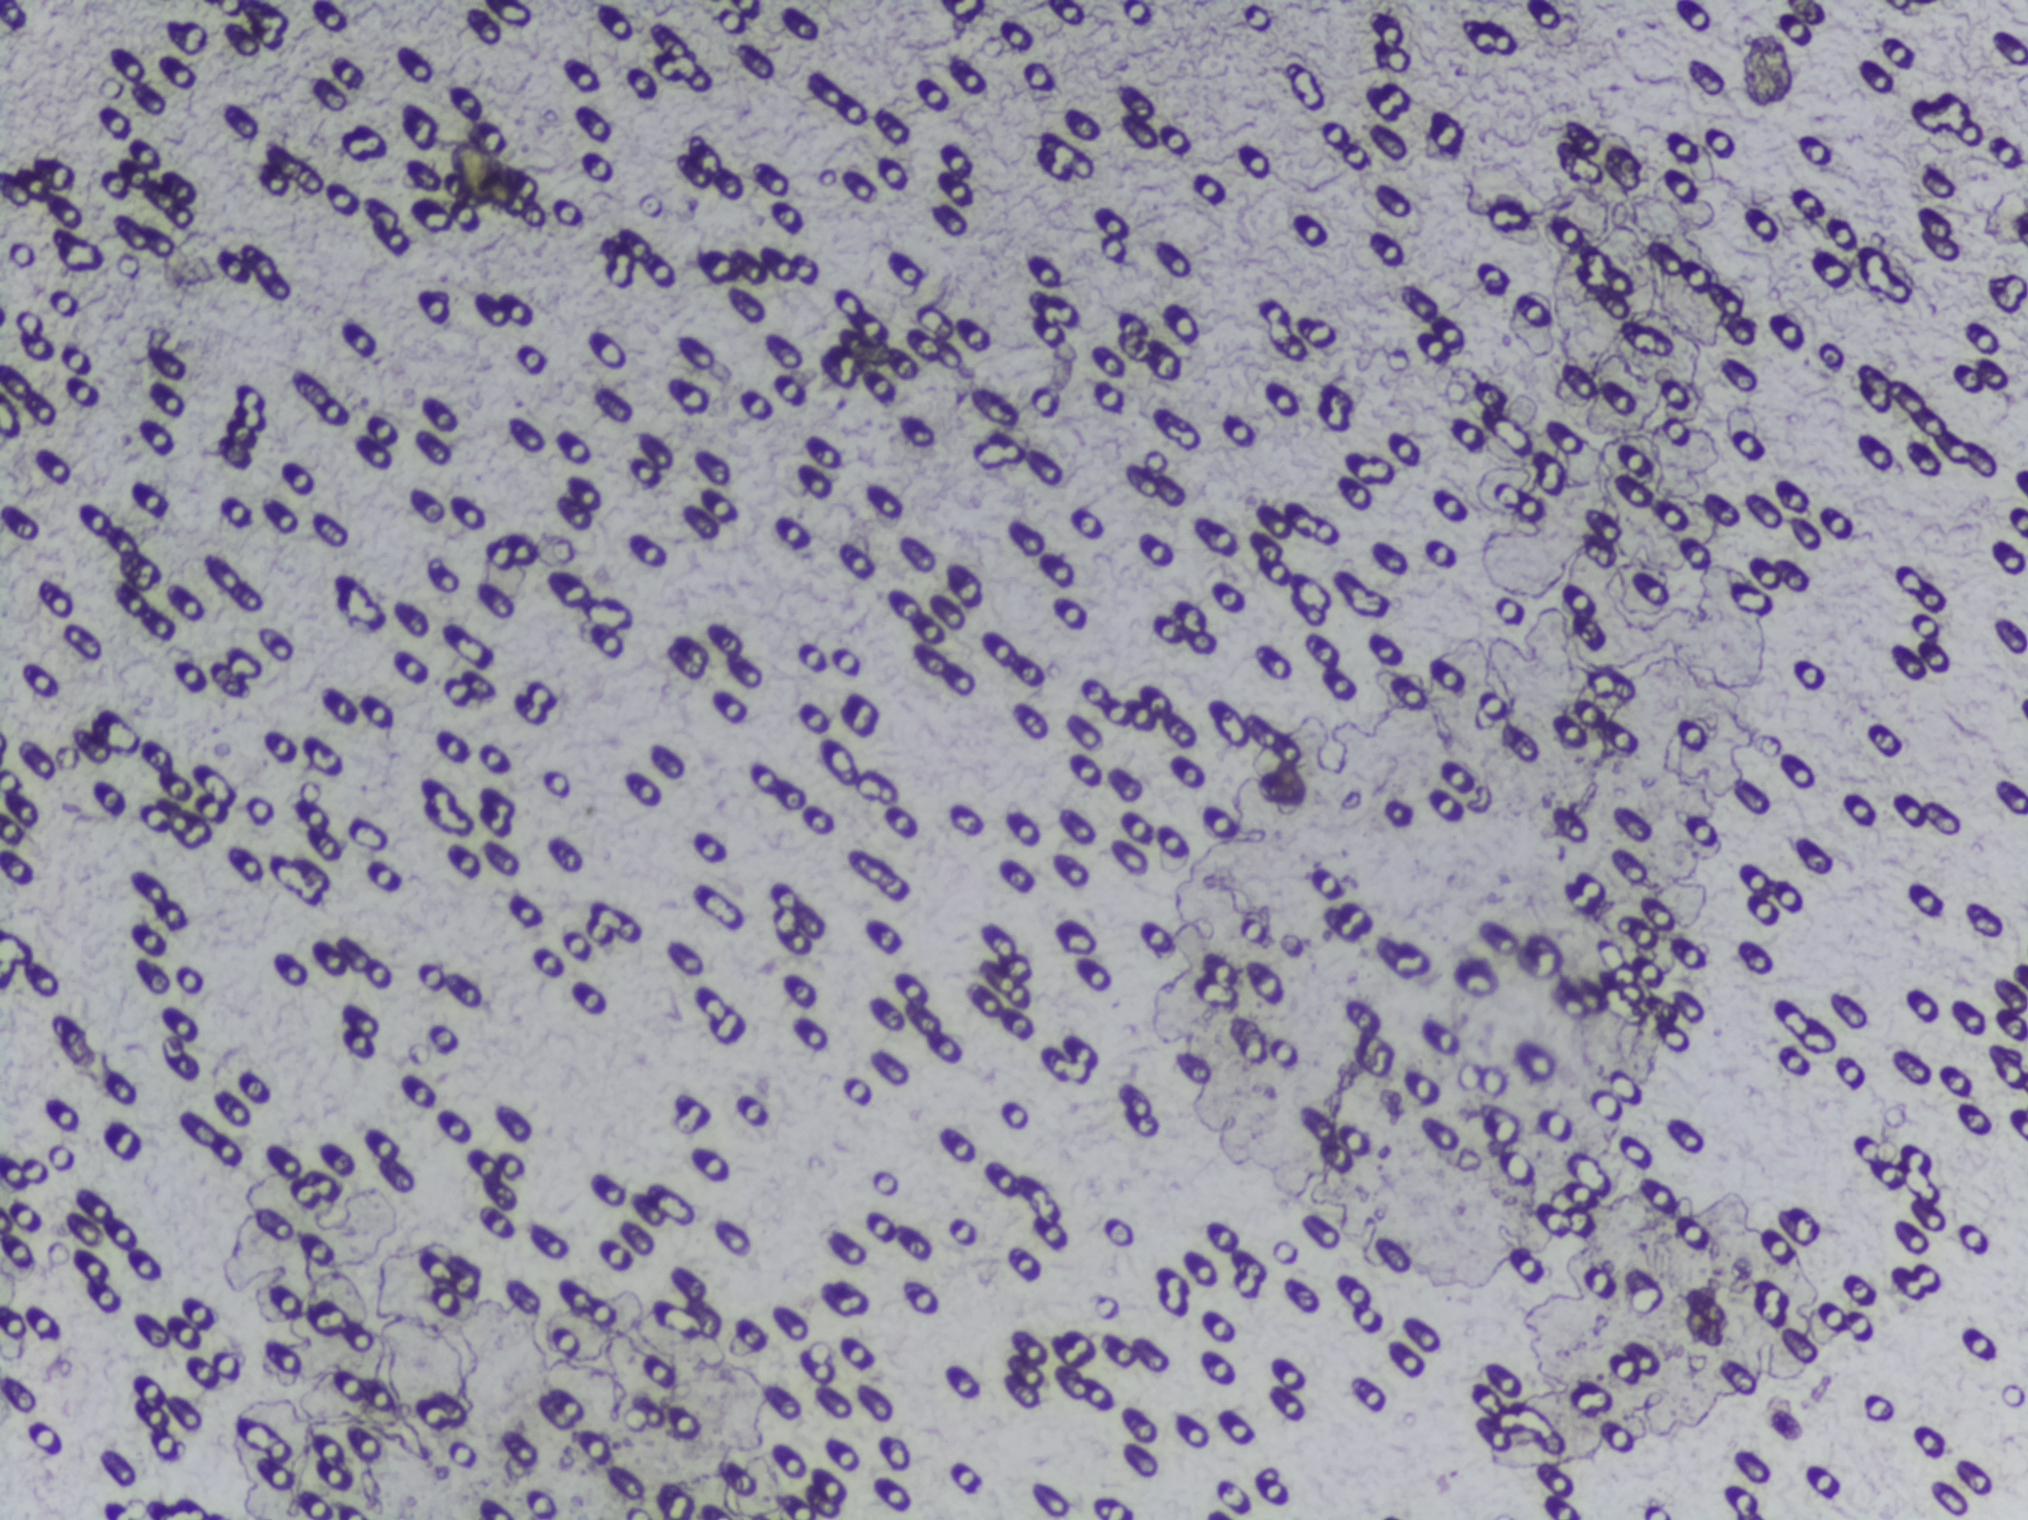
One field of view of a urine filter membrane, 4× objective, 2028 × 1520 pixels.
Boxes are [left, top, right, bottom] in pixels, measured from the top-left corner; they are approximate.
The expert annotation outlines no Schistosoma egg in this image.